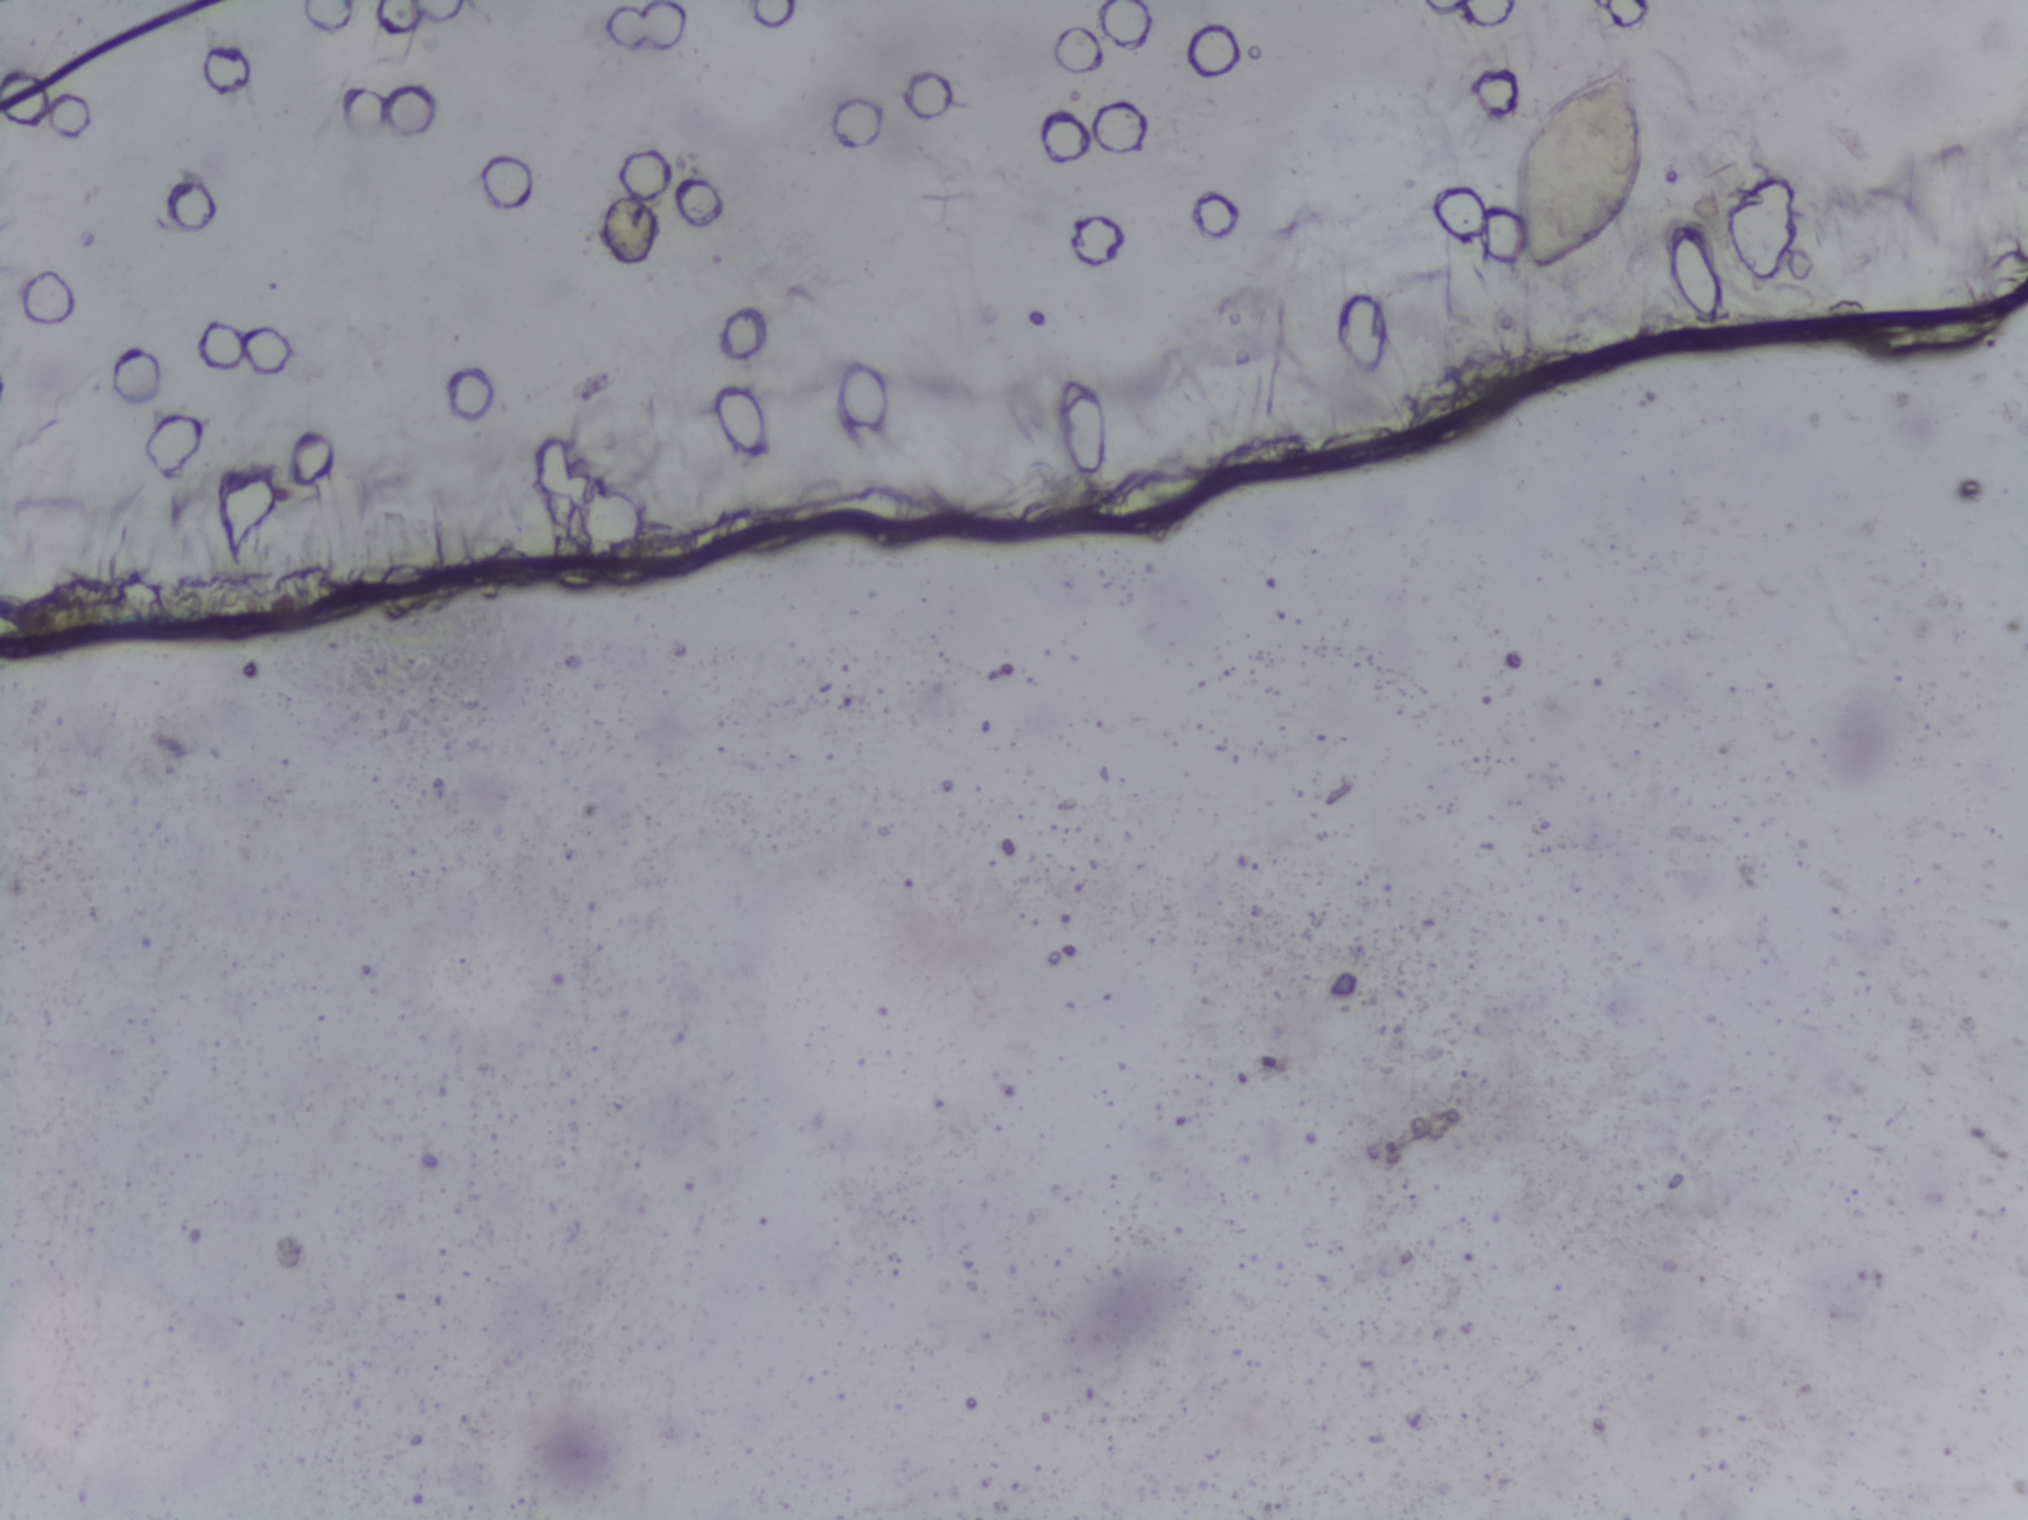
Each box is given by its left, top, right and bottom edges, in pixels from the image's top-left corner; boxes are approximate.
Schistosoma eggs are outlined in one area of this image: (left=1510, top=47, right=1650, bottom=285). A single outlined area may contain several eggs.
One field of view of a urine filter membrane, 4× objective, 2028 × 1520 pixels.